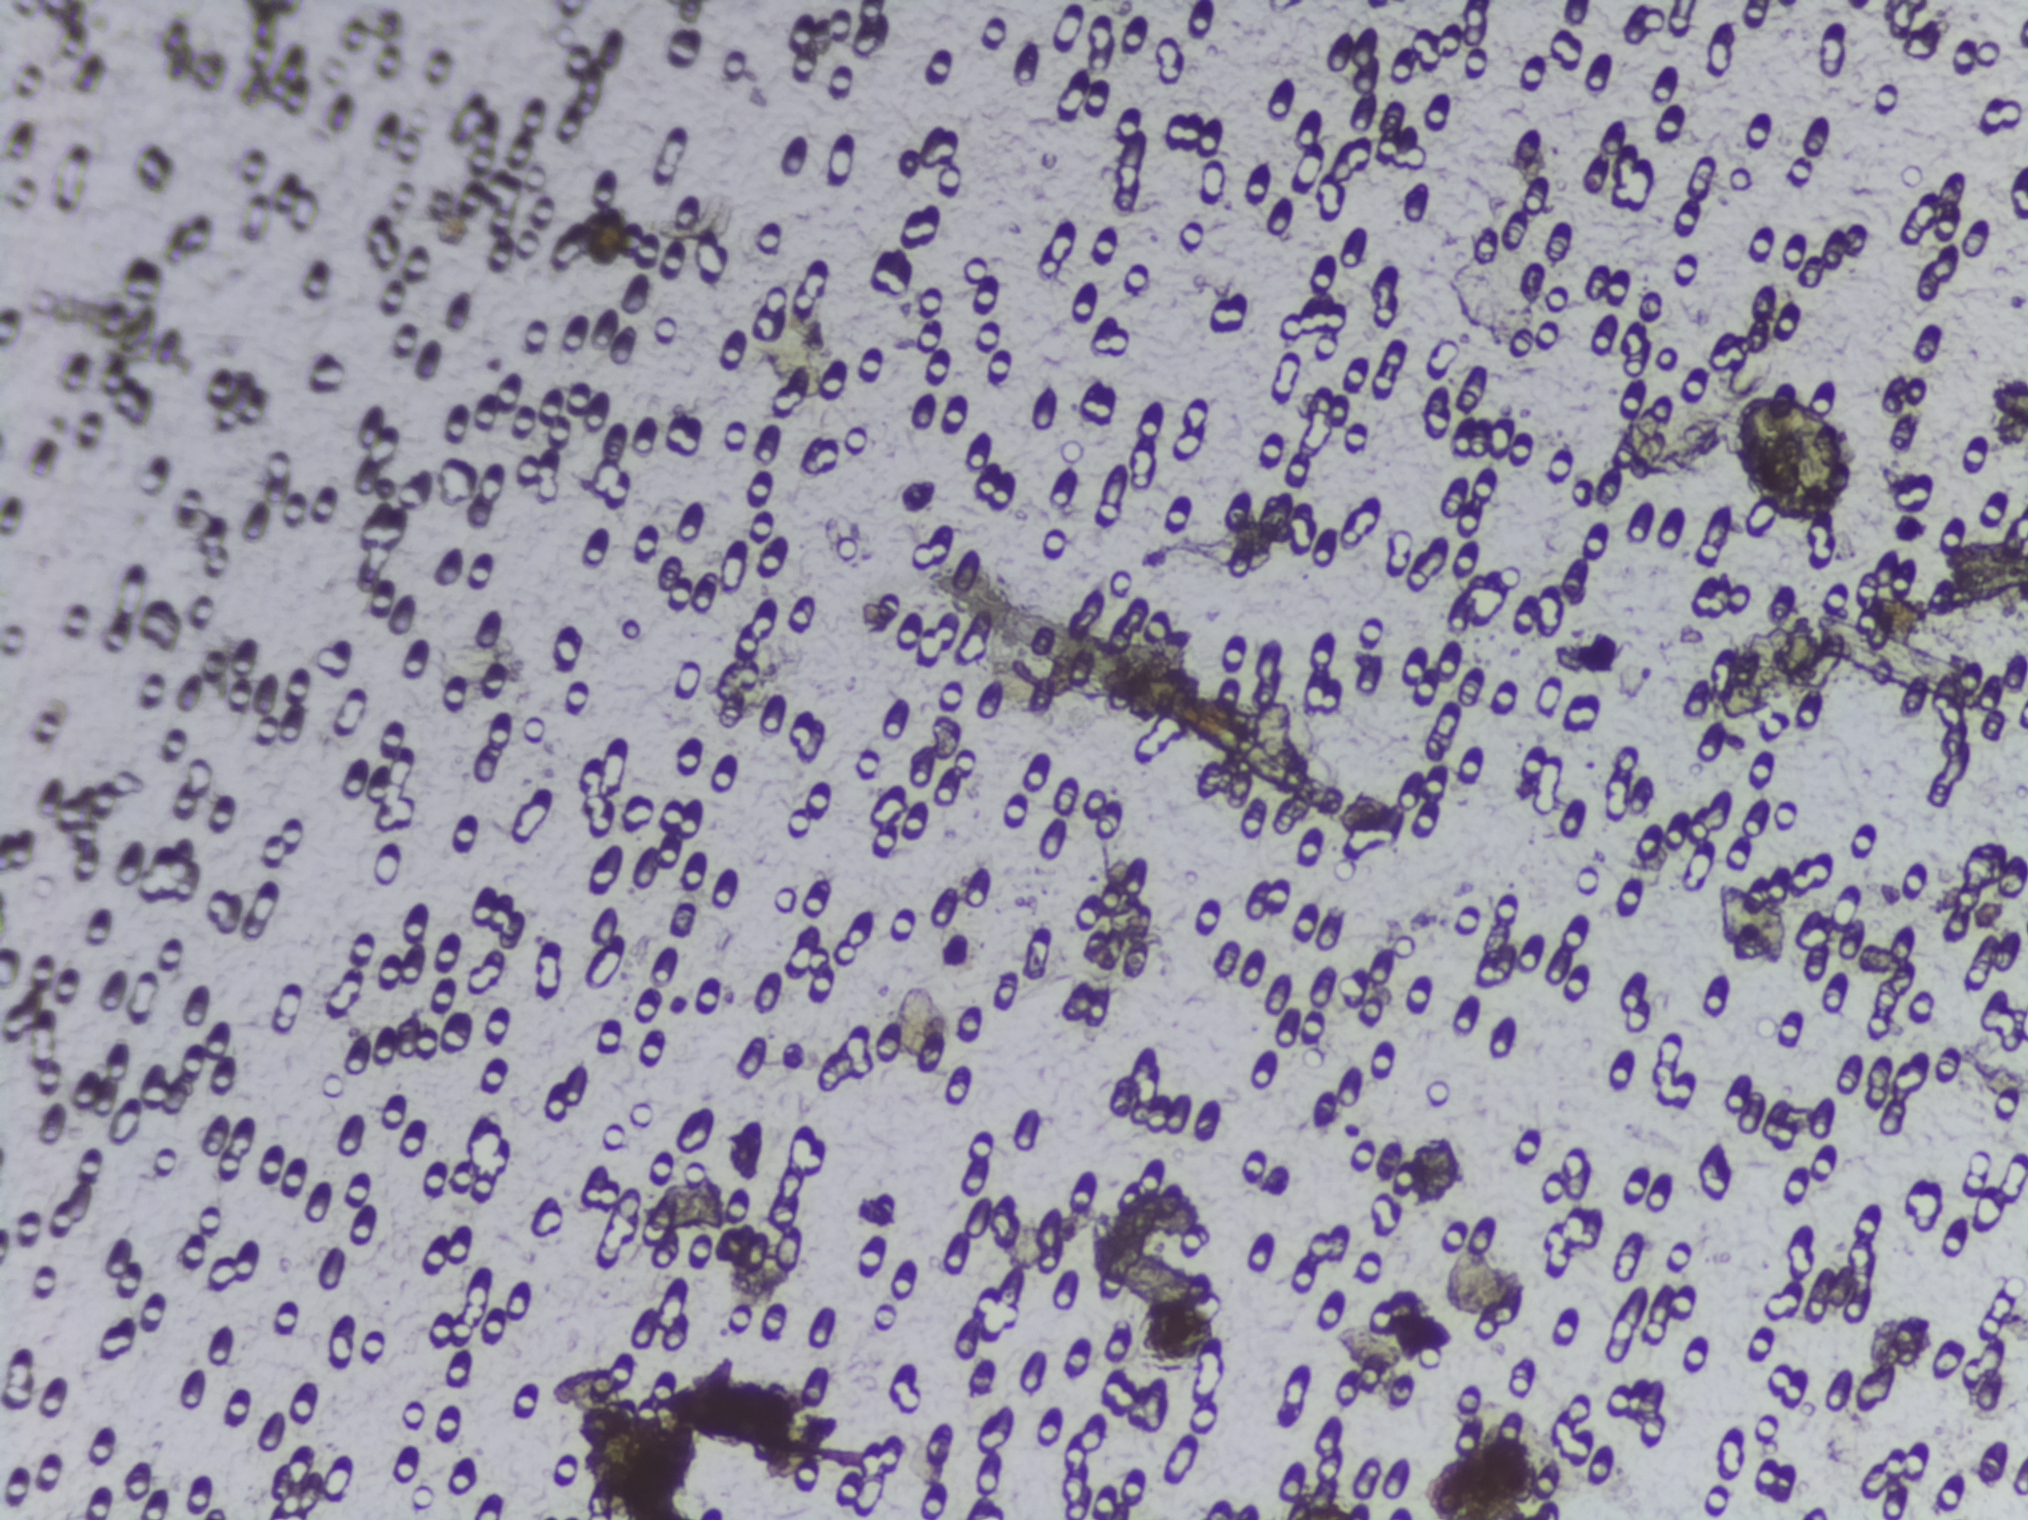
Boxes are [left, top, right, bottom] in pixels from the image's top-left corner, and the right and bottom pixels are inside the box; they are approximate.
{"schistosoma_egg_areas_xyxy_px": [[1725, 383, 1855, 527]]}
An outlined area can hold more than one egg.
Photomicrograph of a urine filtration membrane, 4× objective. Field of view: about 1.5 mm wide and 1.1 mm high.